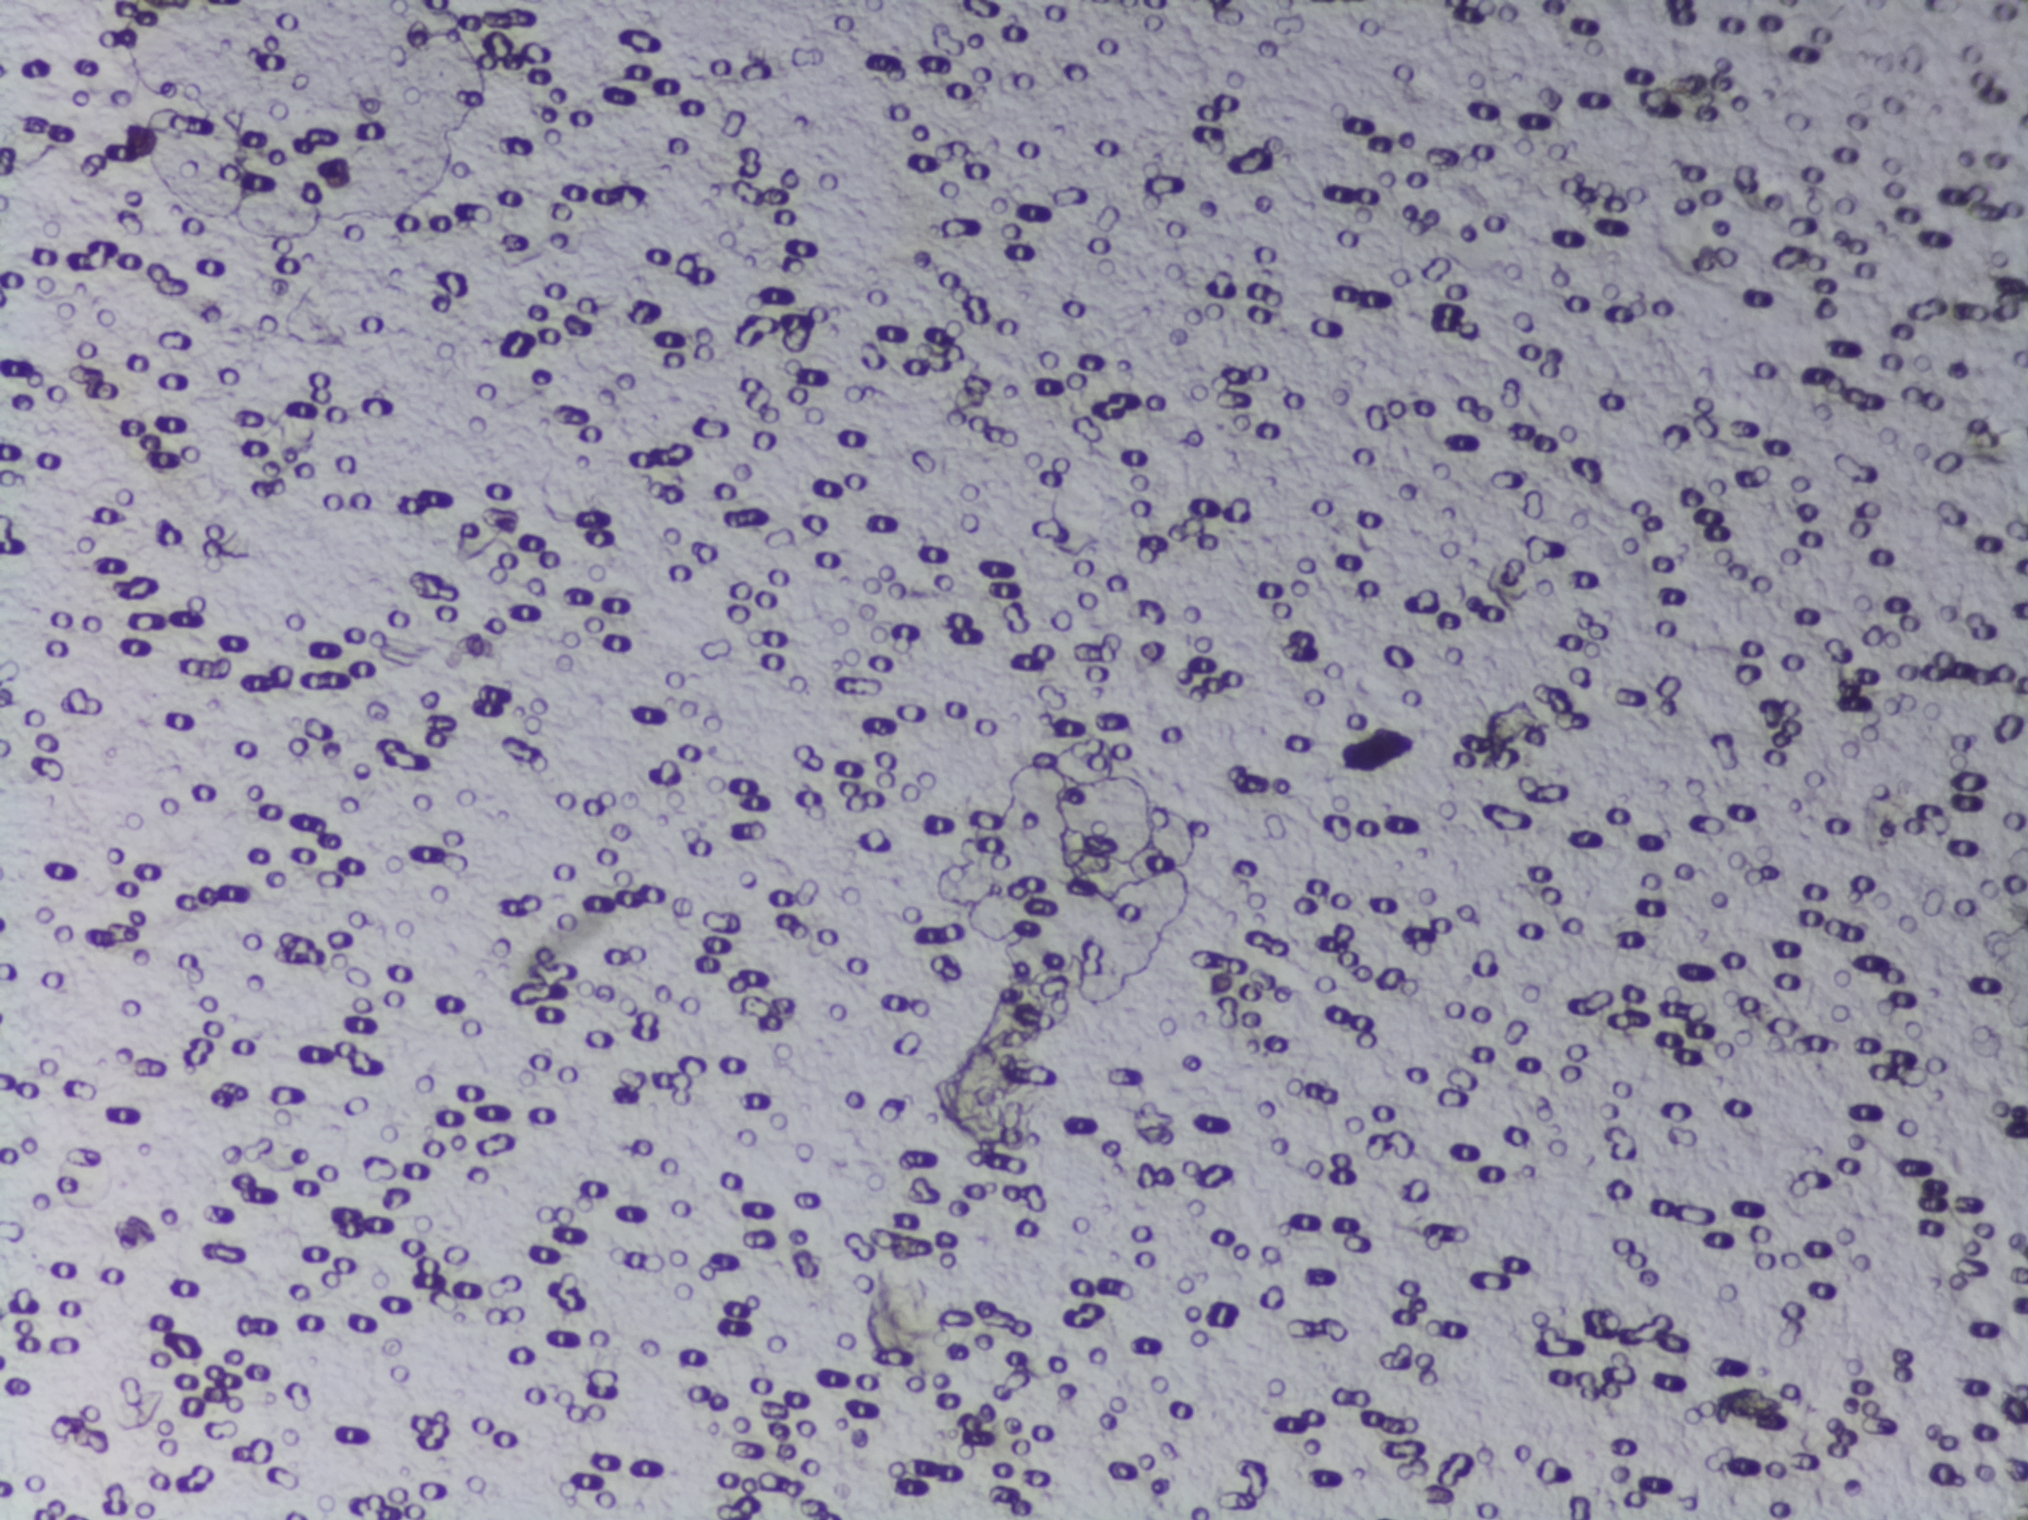
One field of view of a urine filter membrane, 4× objective, 2028 × 1520 pixels.
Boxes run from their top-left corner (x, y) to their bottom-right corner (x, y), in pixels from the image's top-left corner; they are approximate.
No area of this image was outlined as a Schistosoma egg.